Photomicrograph of a urine filtration membrane, 4× objective. The image covers about 1.5 × 1.1 mm of the membrane.
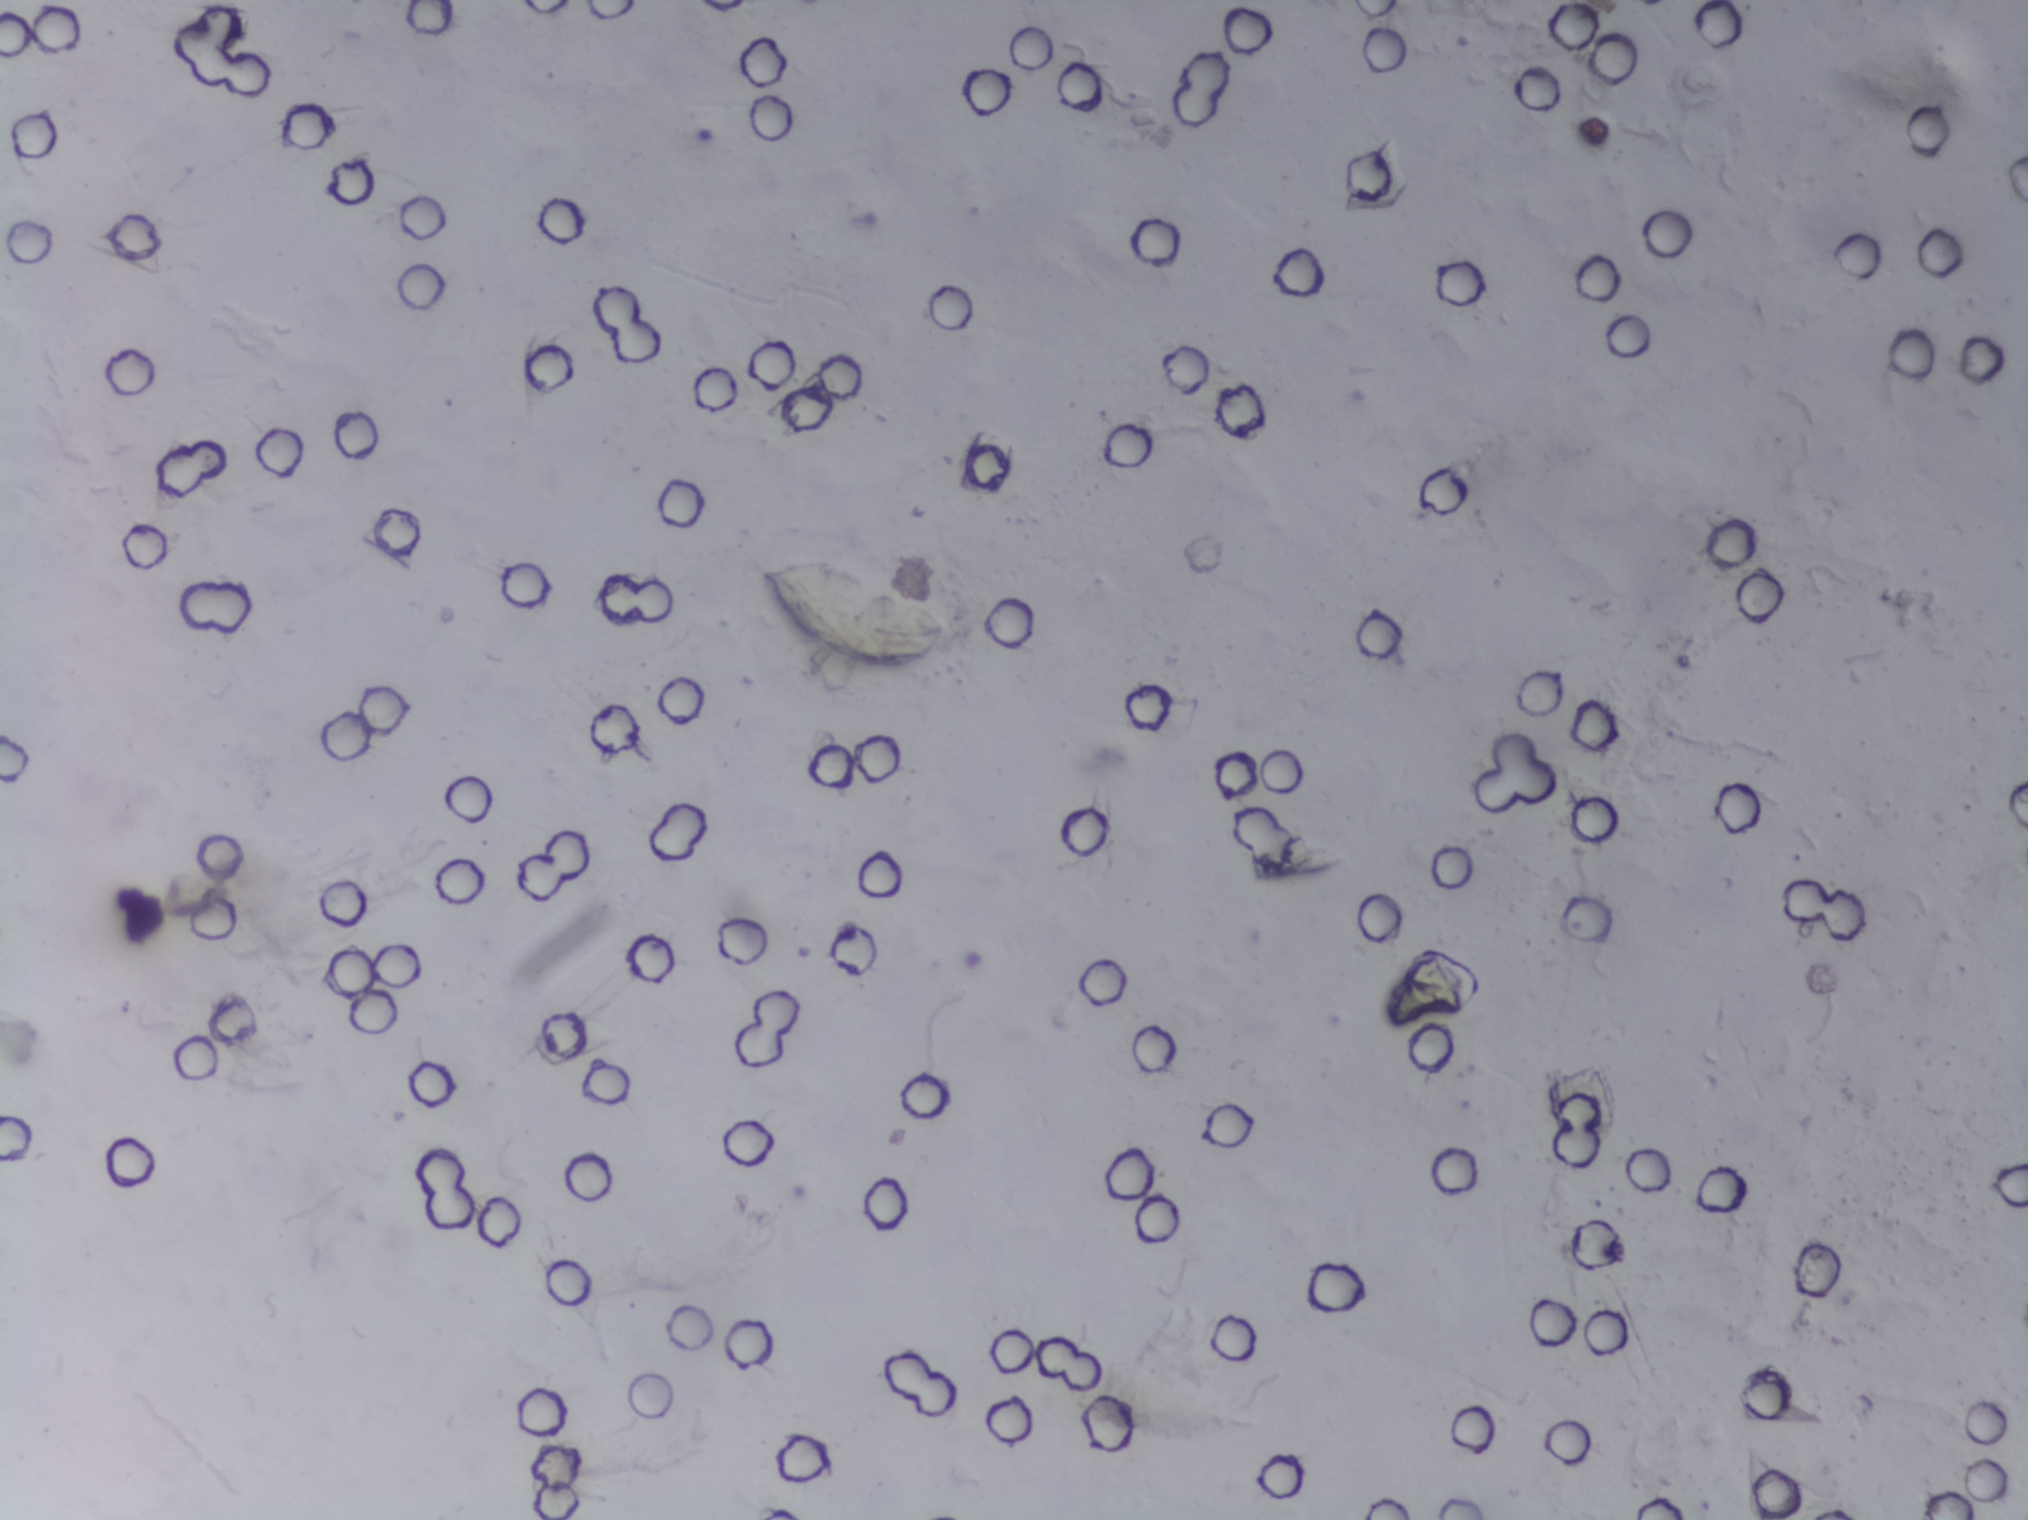
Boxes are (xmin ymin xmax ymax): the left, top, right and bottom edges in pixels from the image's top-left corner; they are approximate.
Areas outlined as Schistosoma eggs:
1. (xmin=761 ymin=555 xmax=944 ymax=667)
The marked pixels themselves, not the box around them, cover about 0.5% of the image. Eggs that touch can end up inside the same outlined area.